Urine filter membrane photographed through a 4× microscope objective.
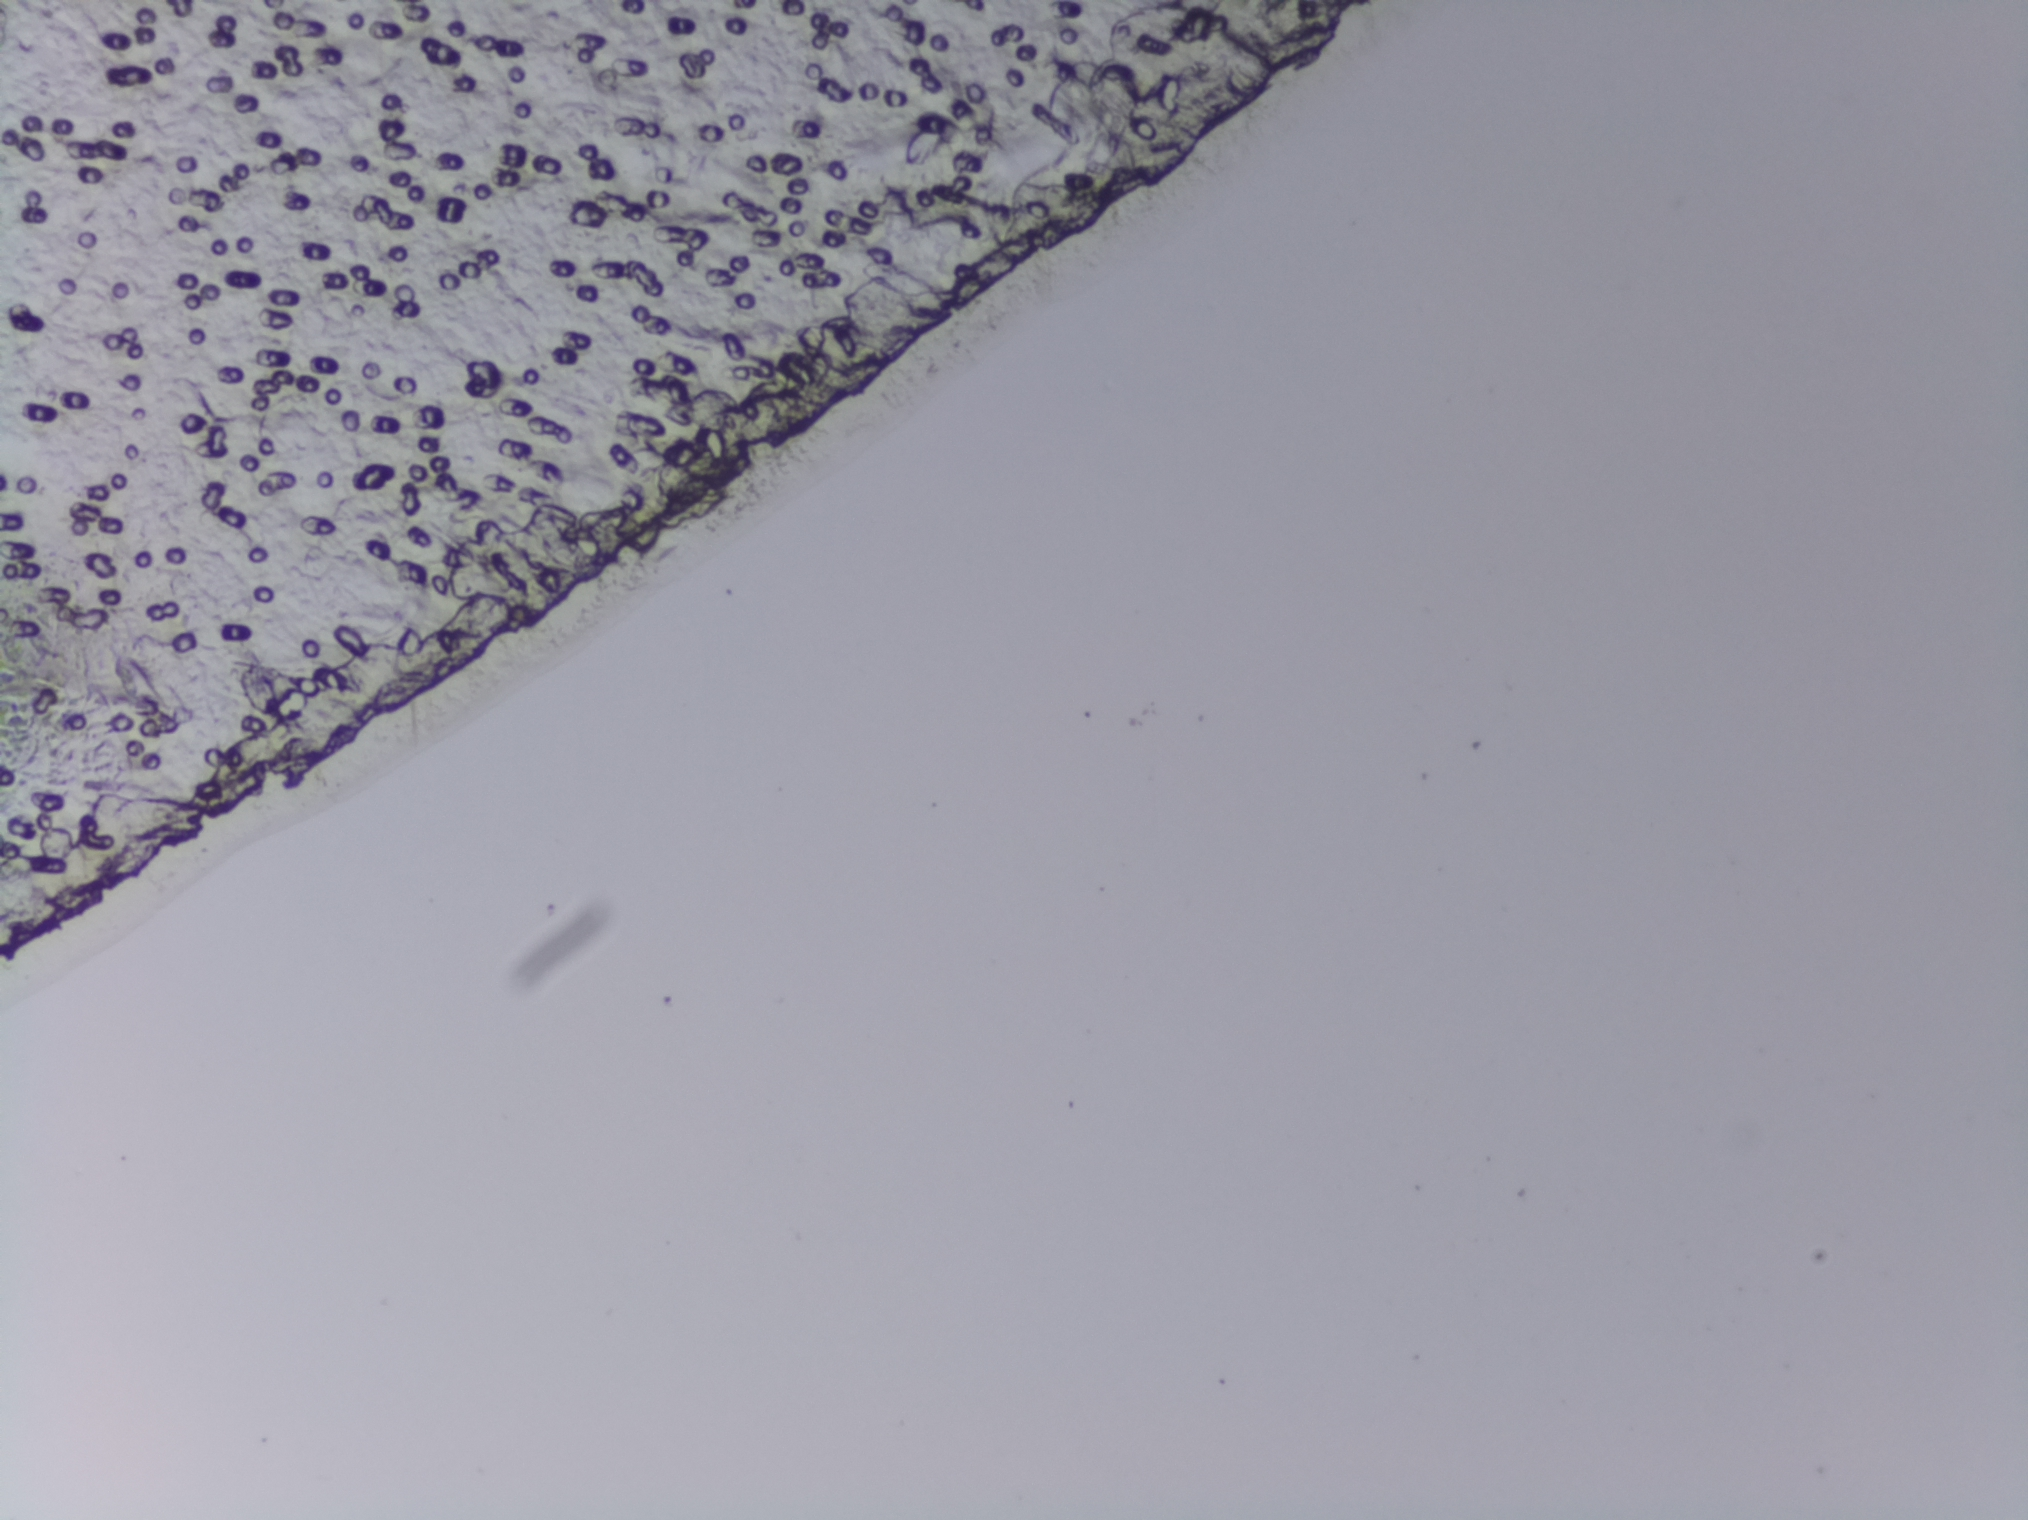
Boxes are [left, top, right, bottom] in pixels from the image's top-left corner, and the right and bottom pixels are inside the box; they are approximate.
The expert annotation marks no Schistosoma egg in this field of view.